Photomicrograph of a urine filtration membrane, 4× objective.
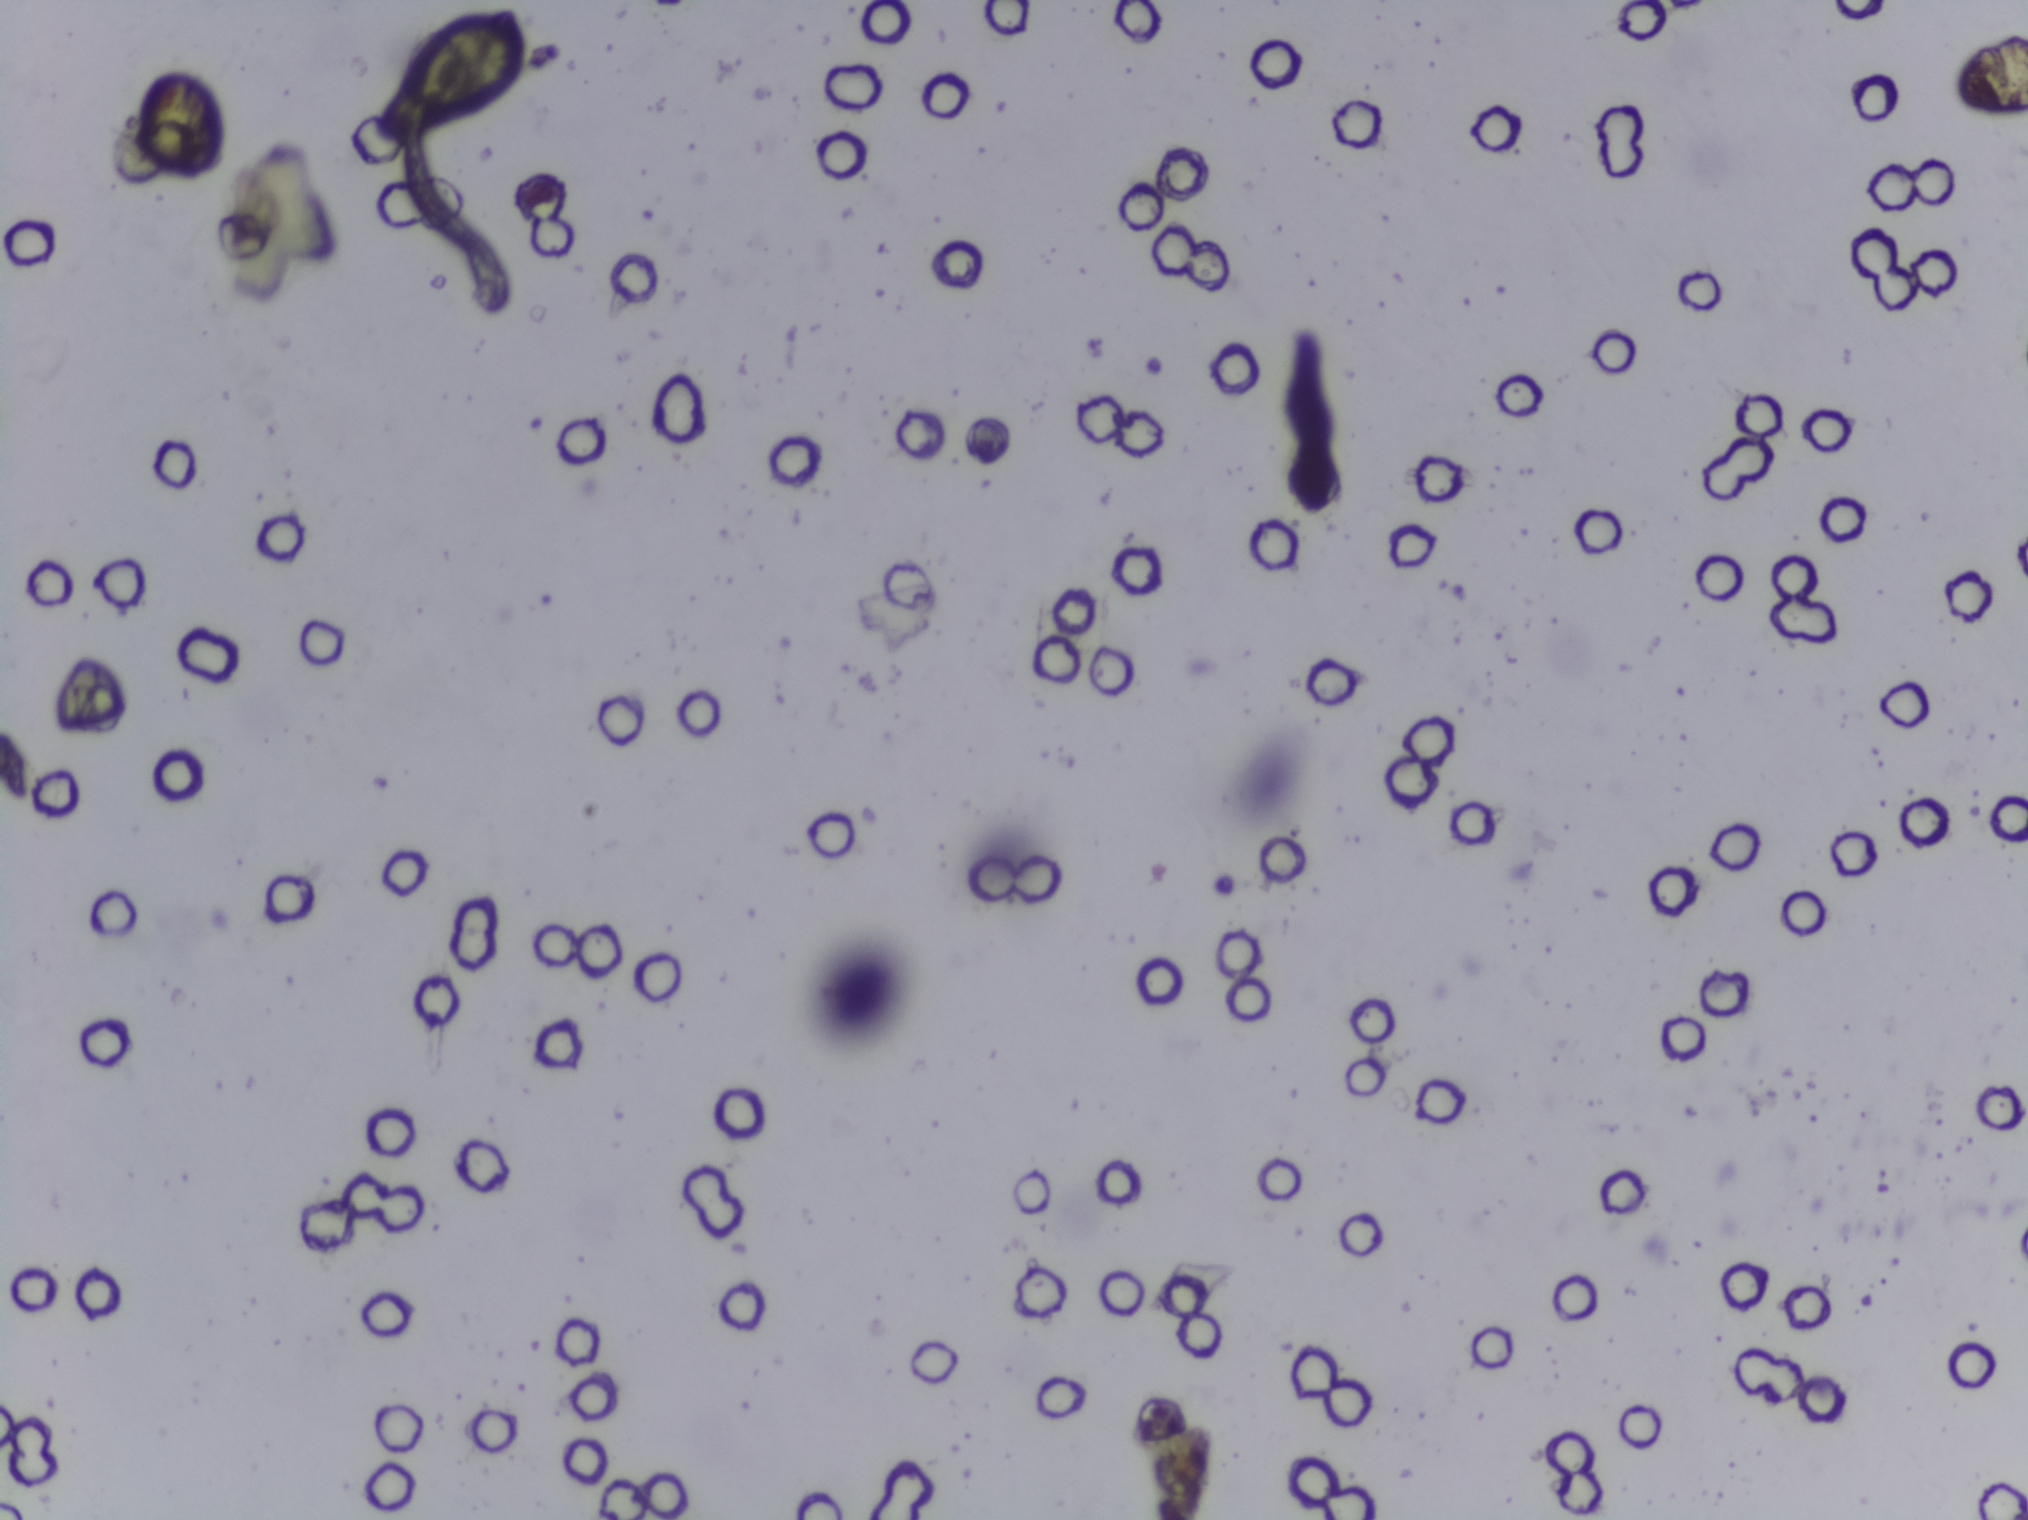
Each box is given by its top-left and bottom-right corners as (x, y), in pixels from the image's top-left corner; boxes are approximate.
Three areas of this image are outlined as Schistosoma eggs, from left to right: top-left (108, 71), bottom-right (206, 185); top-left (224, 167), bottom-right (338, 262); top-left (396, 8), bottom-right (499, 106). Eggs that touch can end up inside the same outlined area. A marked egg may occasionally be S. mansoni rather than S. haematobium.